Urine filtration membrane under a 4× objective, photographed by an automated digital microscope.
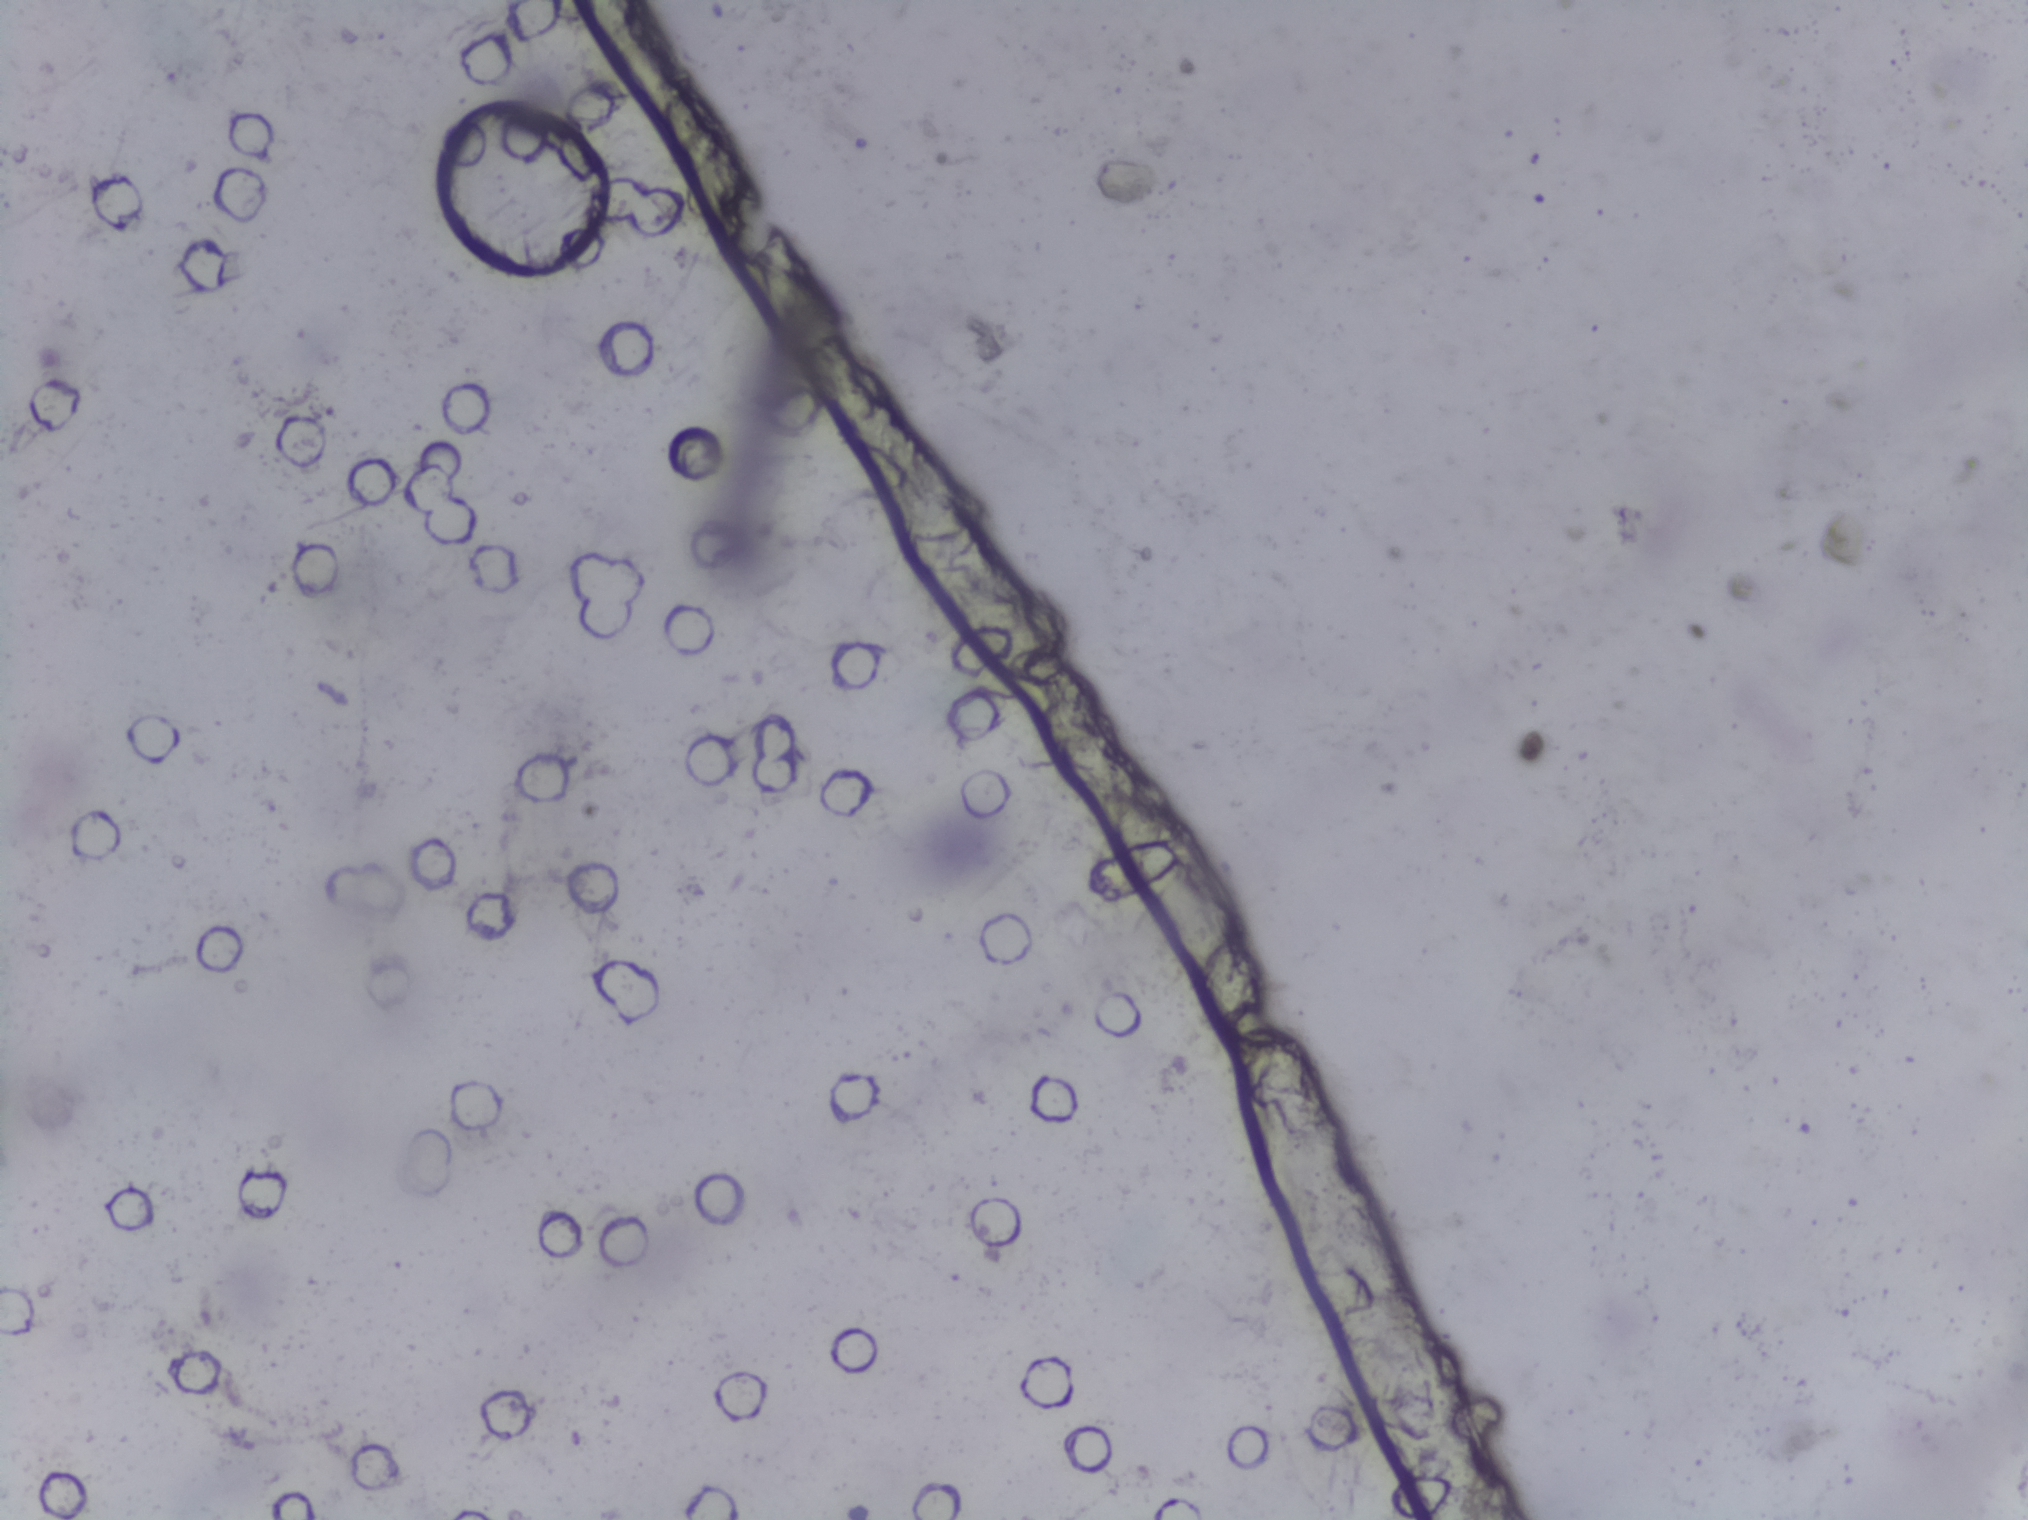
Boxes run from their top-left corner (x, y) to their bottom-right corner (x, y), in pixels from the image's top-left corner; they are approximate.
The expert annotation marks no Schistosoma egg in this field of view.